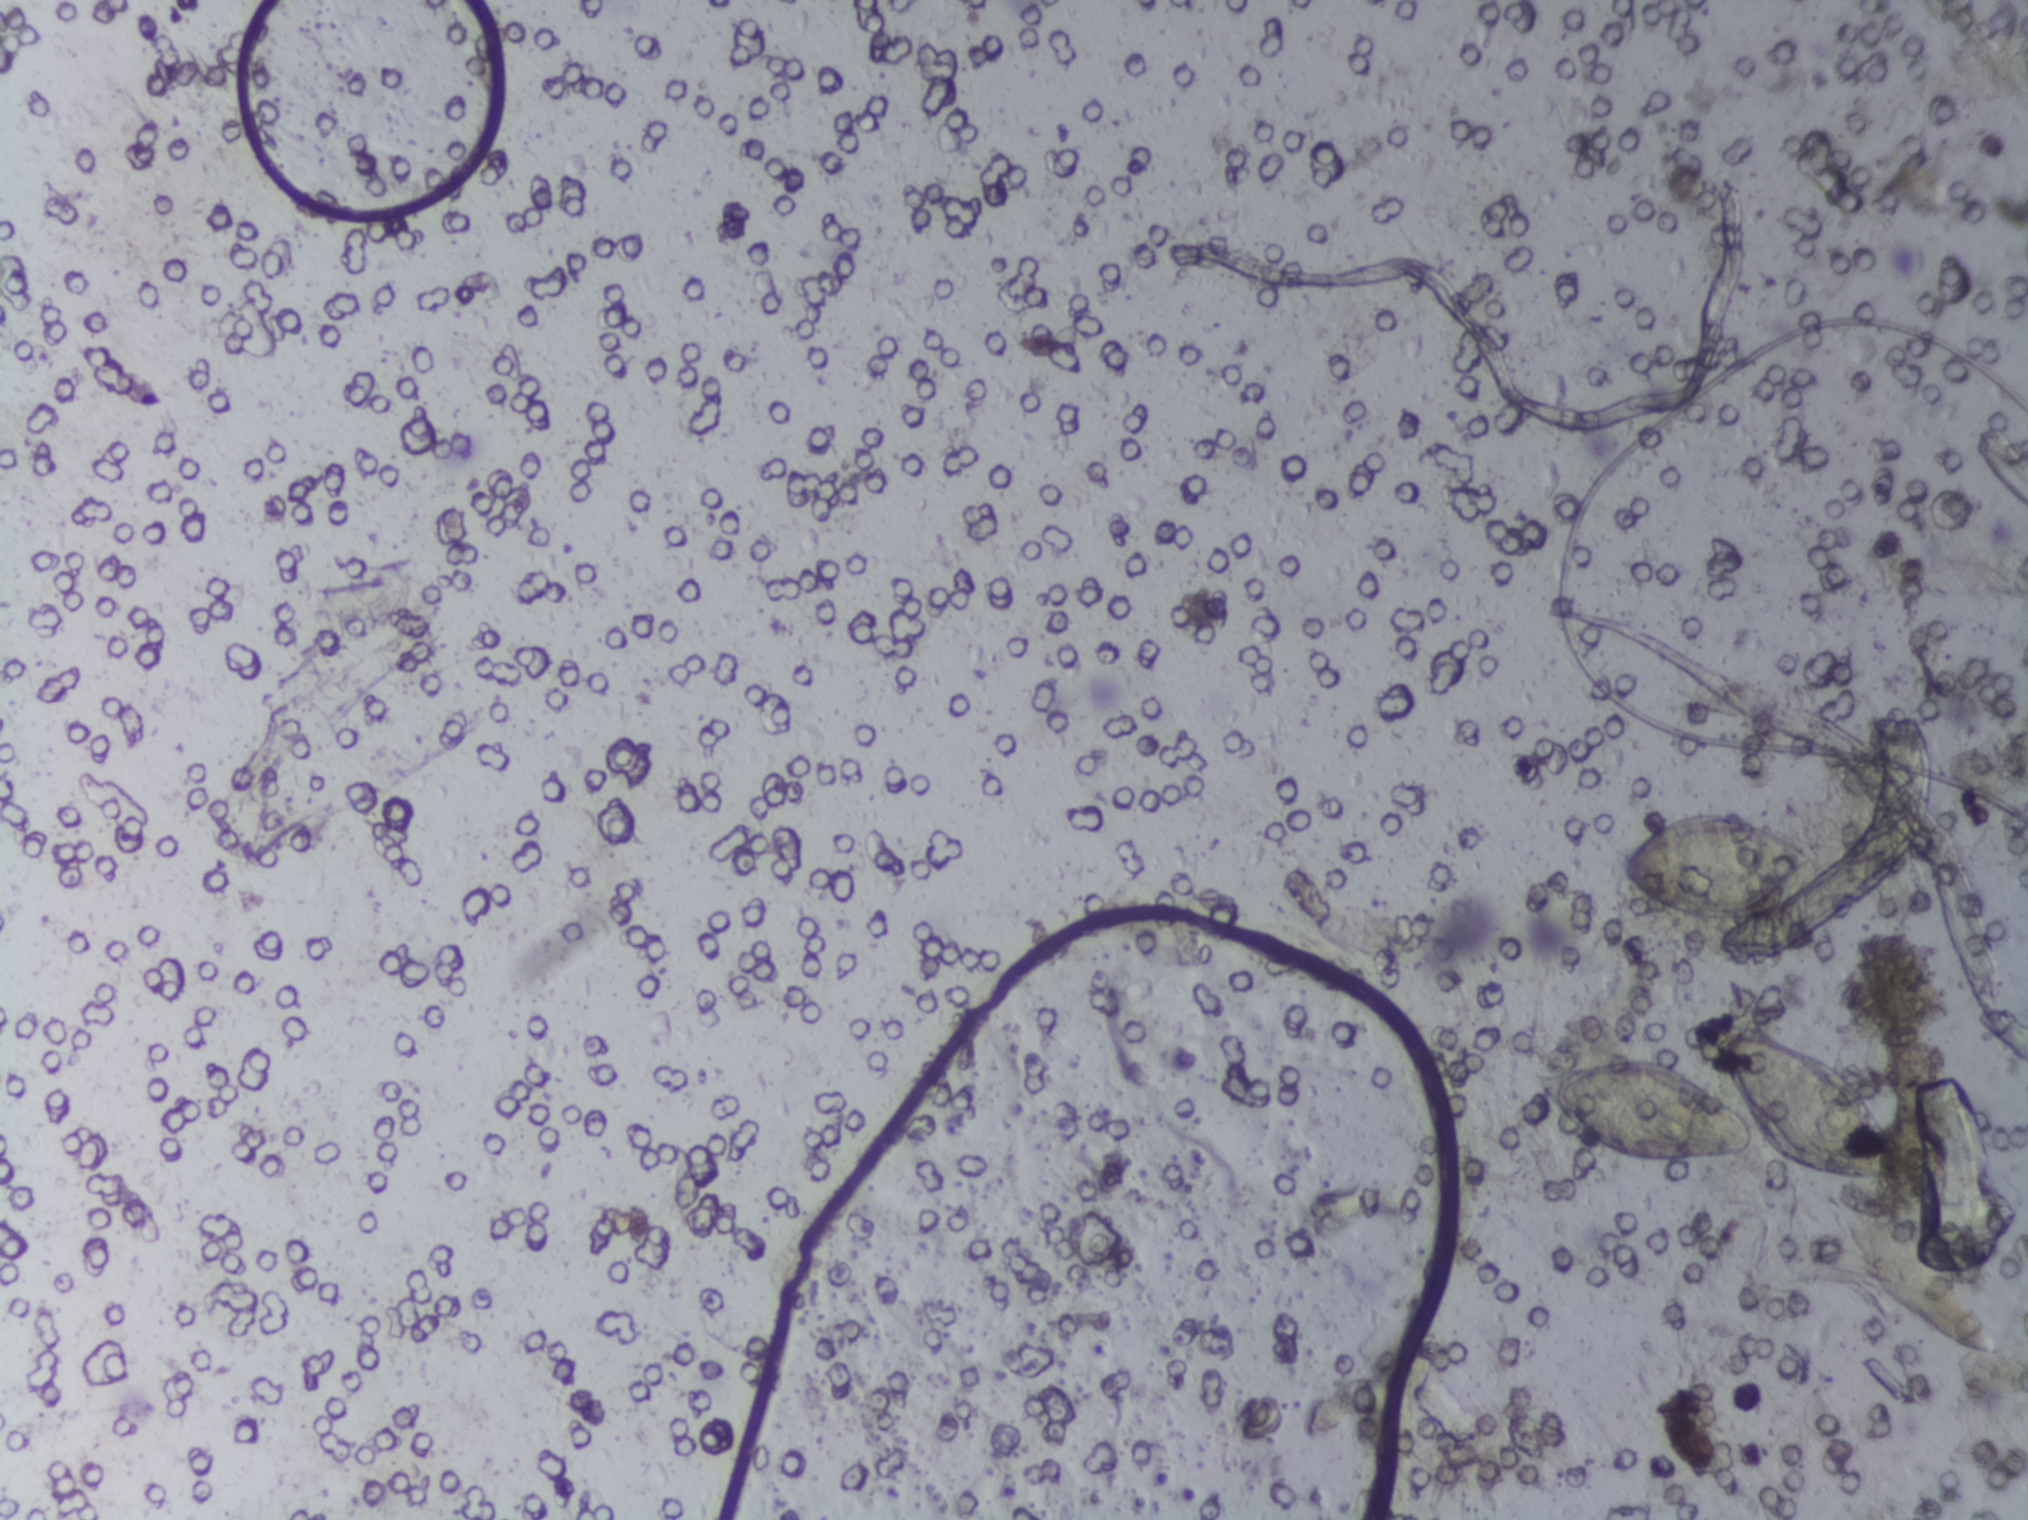
Photograph from an automated digital microscope: urine filter membrane, 4× objective. The field of view is about 1.5 mm × 1.1 mm.
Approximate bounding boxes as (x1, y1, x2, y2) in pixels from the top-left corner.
Schistosoma eggs are outlined in three areas of this image, listed from left to right: (1530, 1026, 1912, 1183); (1622, 809, 1812, 926); (1940, 727, 2027, 794) (reaching the right edge of the frame). The marked pixels themselves, not the boxes around them, cover about 1.8% of the image. Eggs that touch can end up inside the same outlined area.